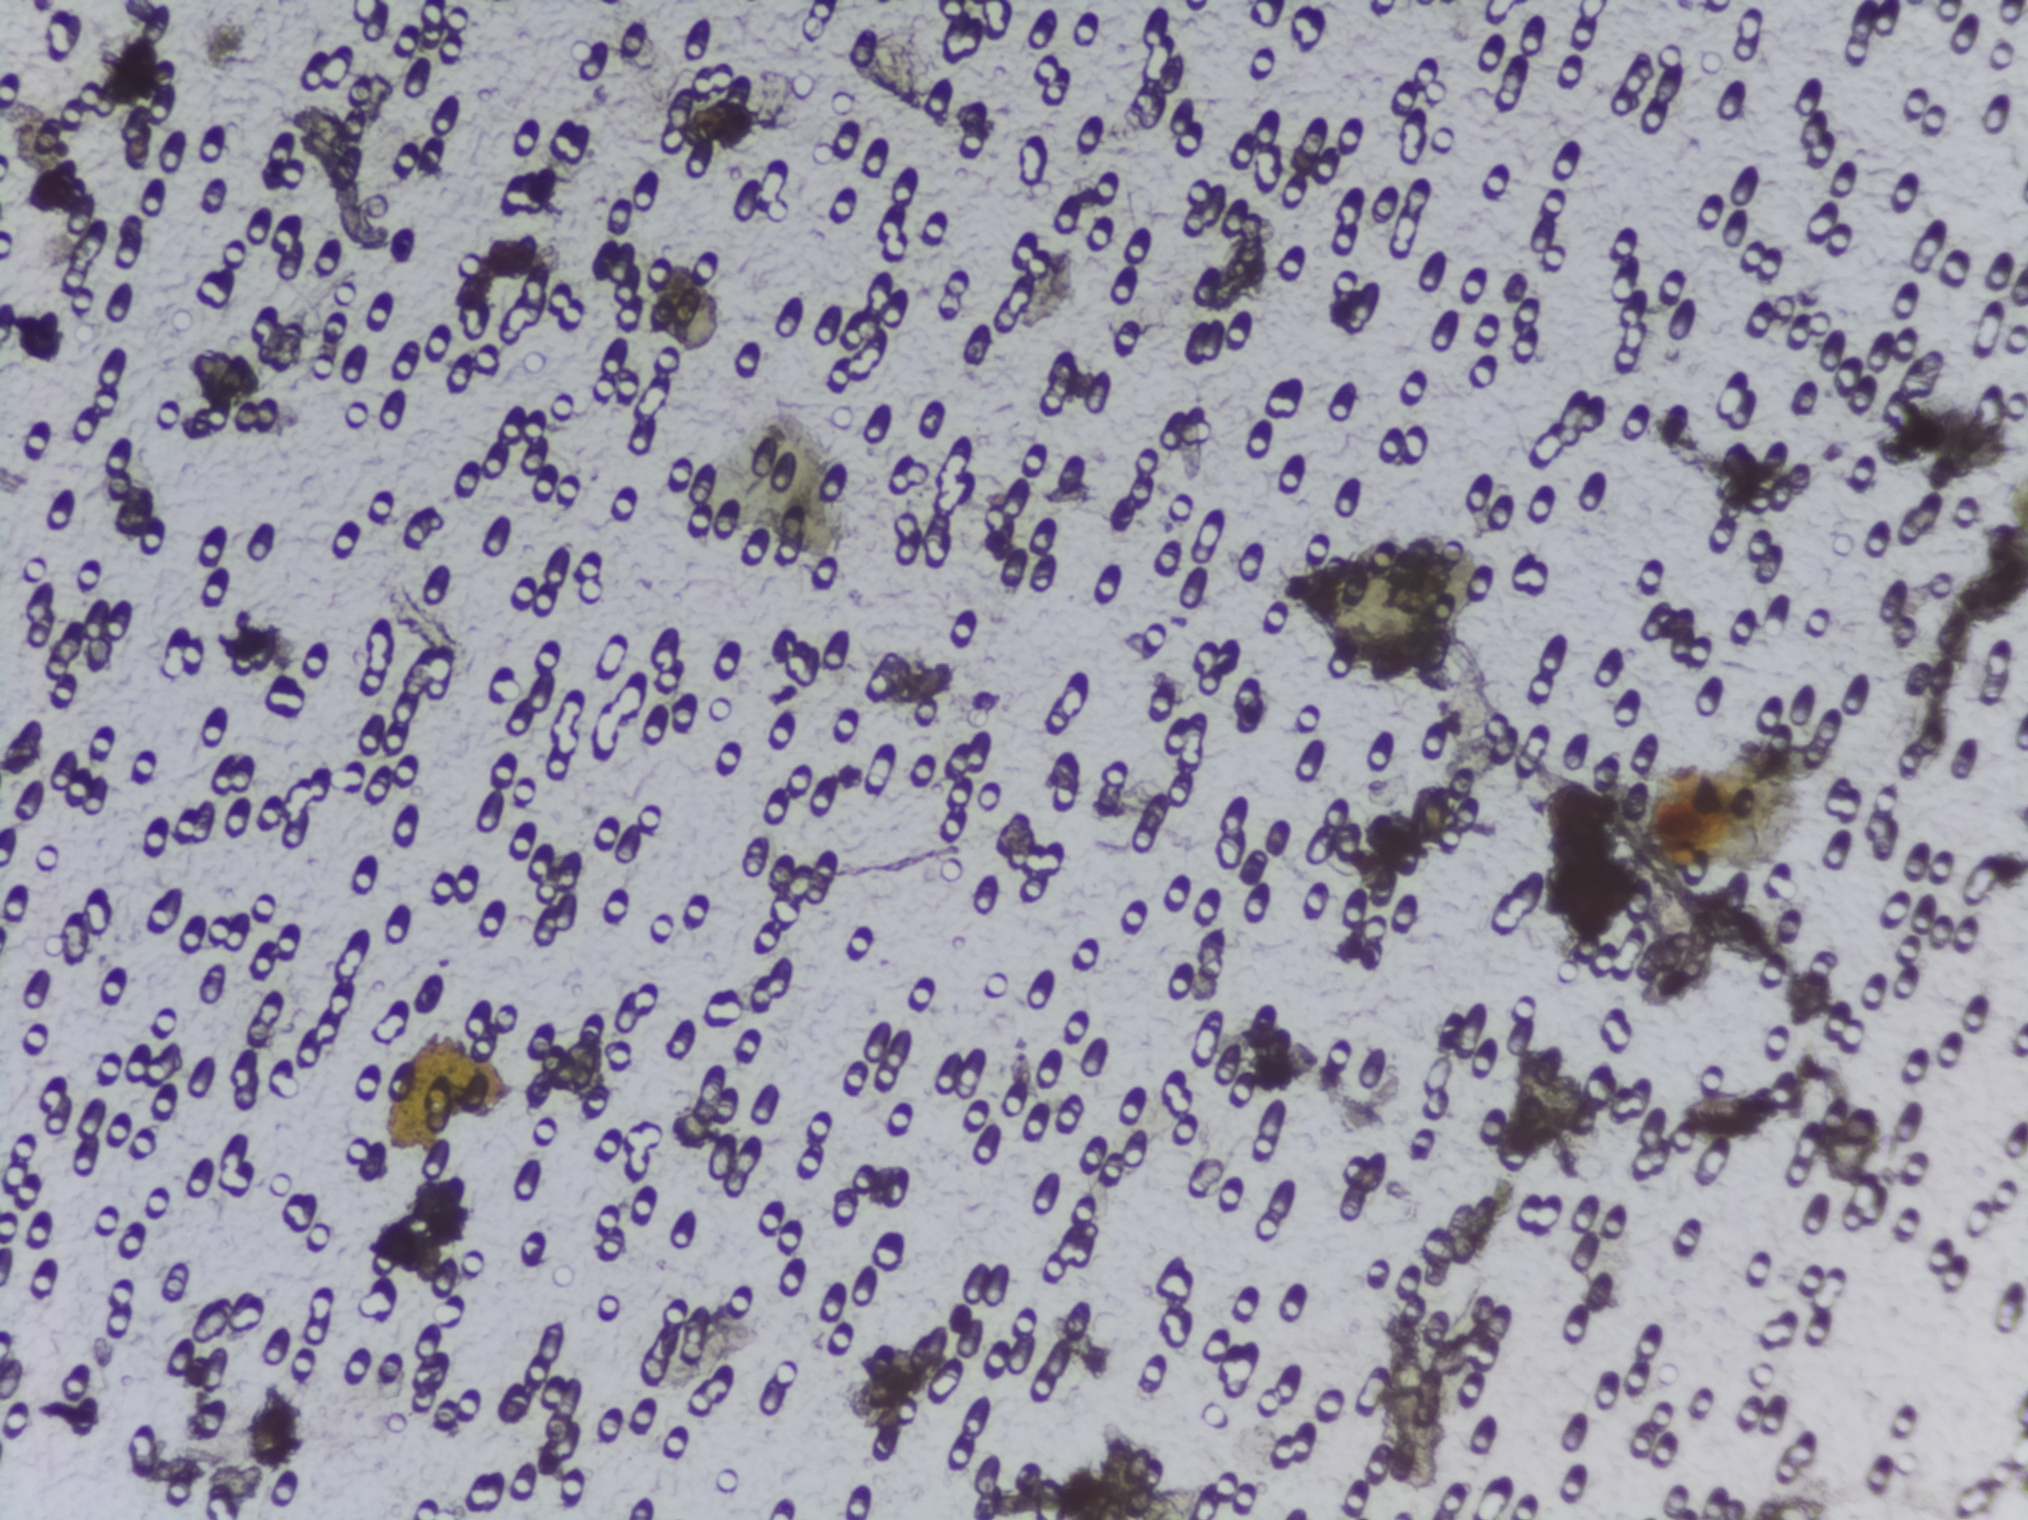
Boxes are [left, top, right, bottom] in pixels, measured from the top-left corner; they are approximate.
Schistosoma eggs are outlined in the expert annotation at [1260, 534, 1498, 670]. Eggs that touch can end up inside the same outlined area.
Microscope photograph (4× objective) of a membrane that a urine sample was filtered through.